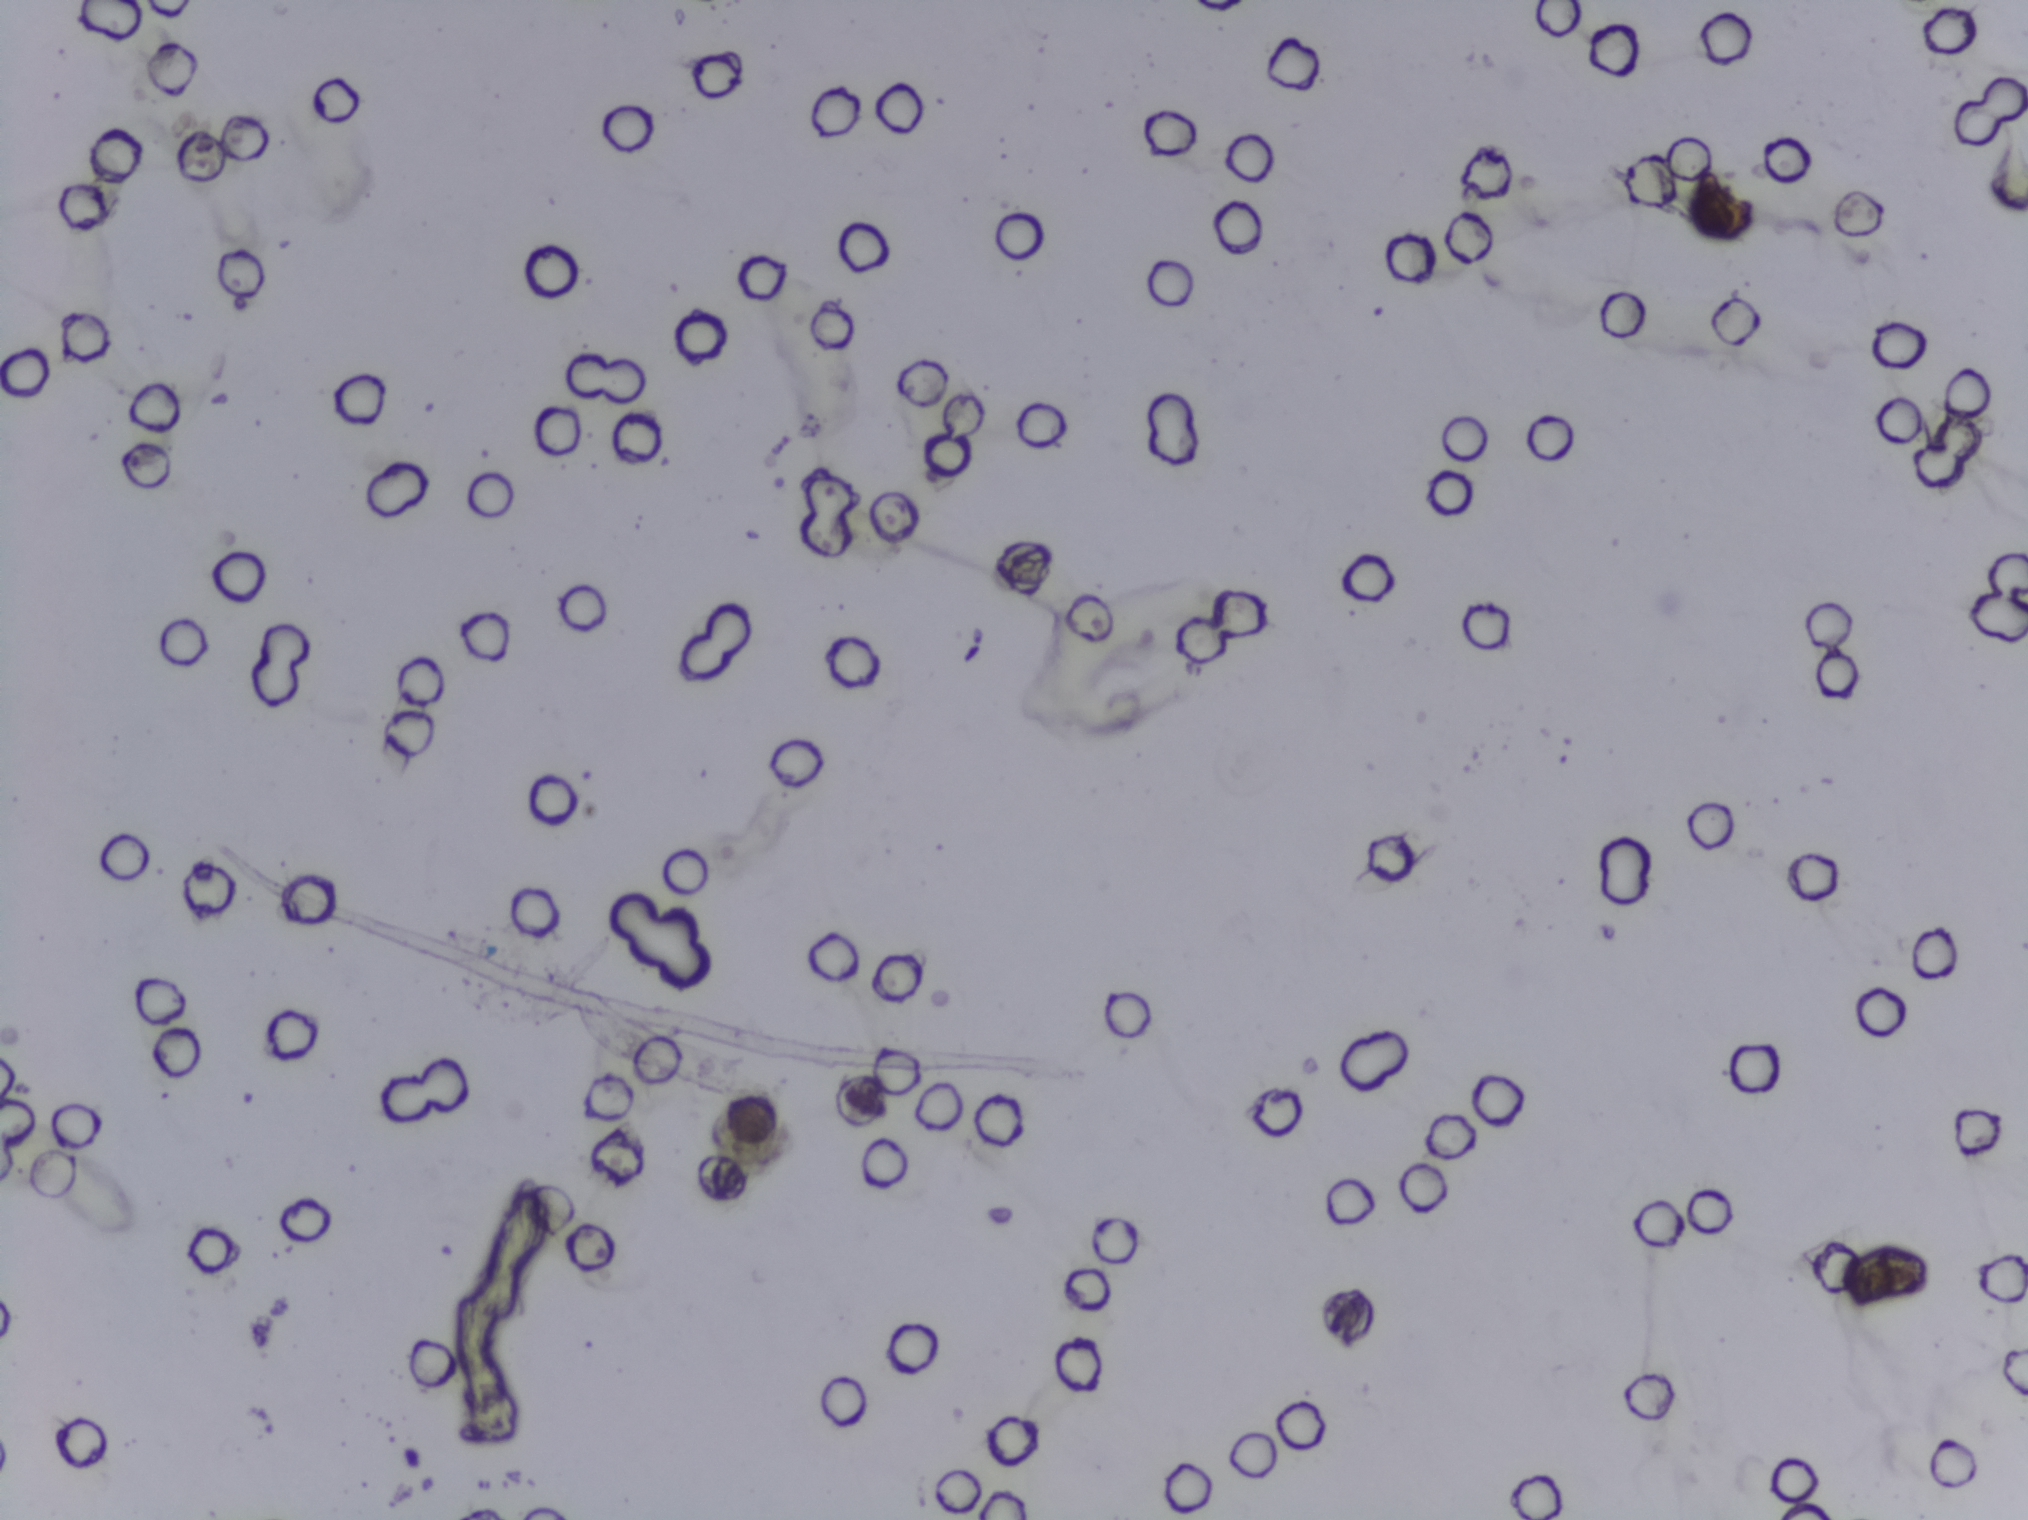
Microscope photograph (4× objective) of a membrane that a urine sample was filtered through.
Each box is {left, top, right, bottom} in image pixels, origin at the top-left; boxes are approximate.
The expert annotation marks no Schistosoma egg in this field of view.